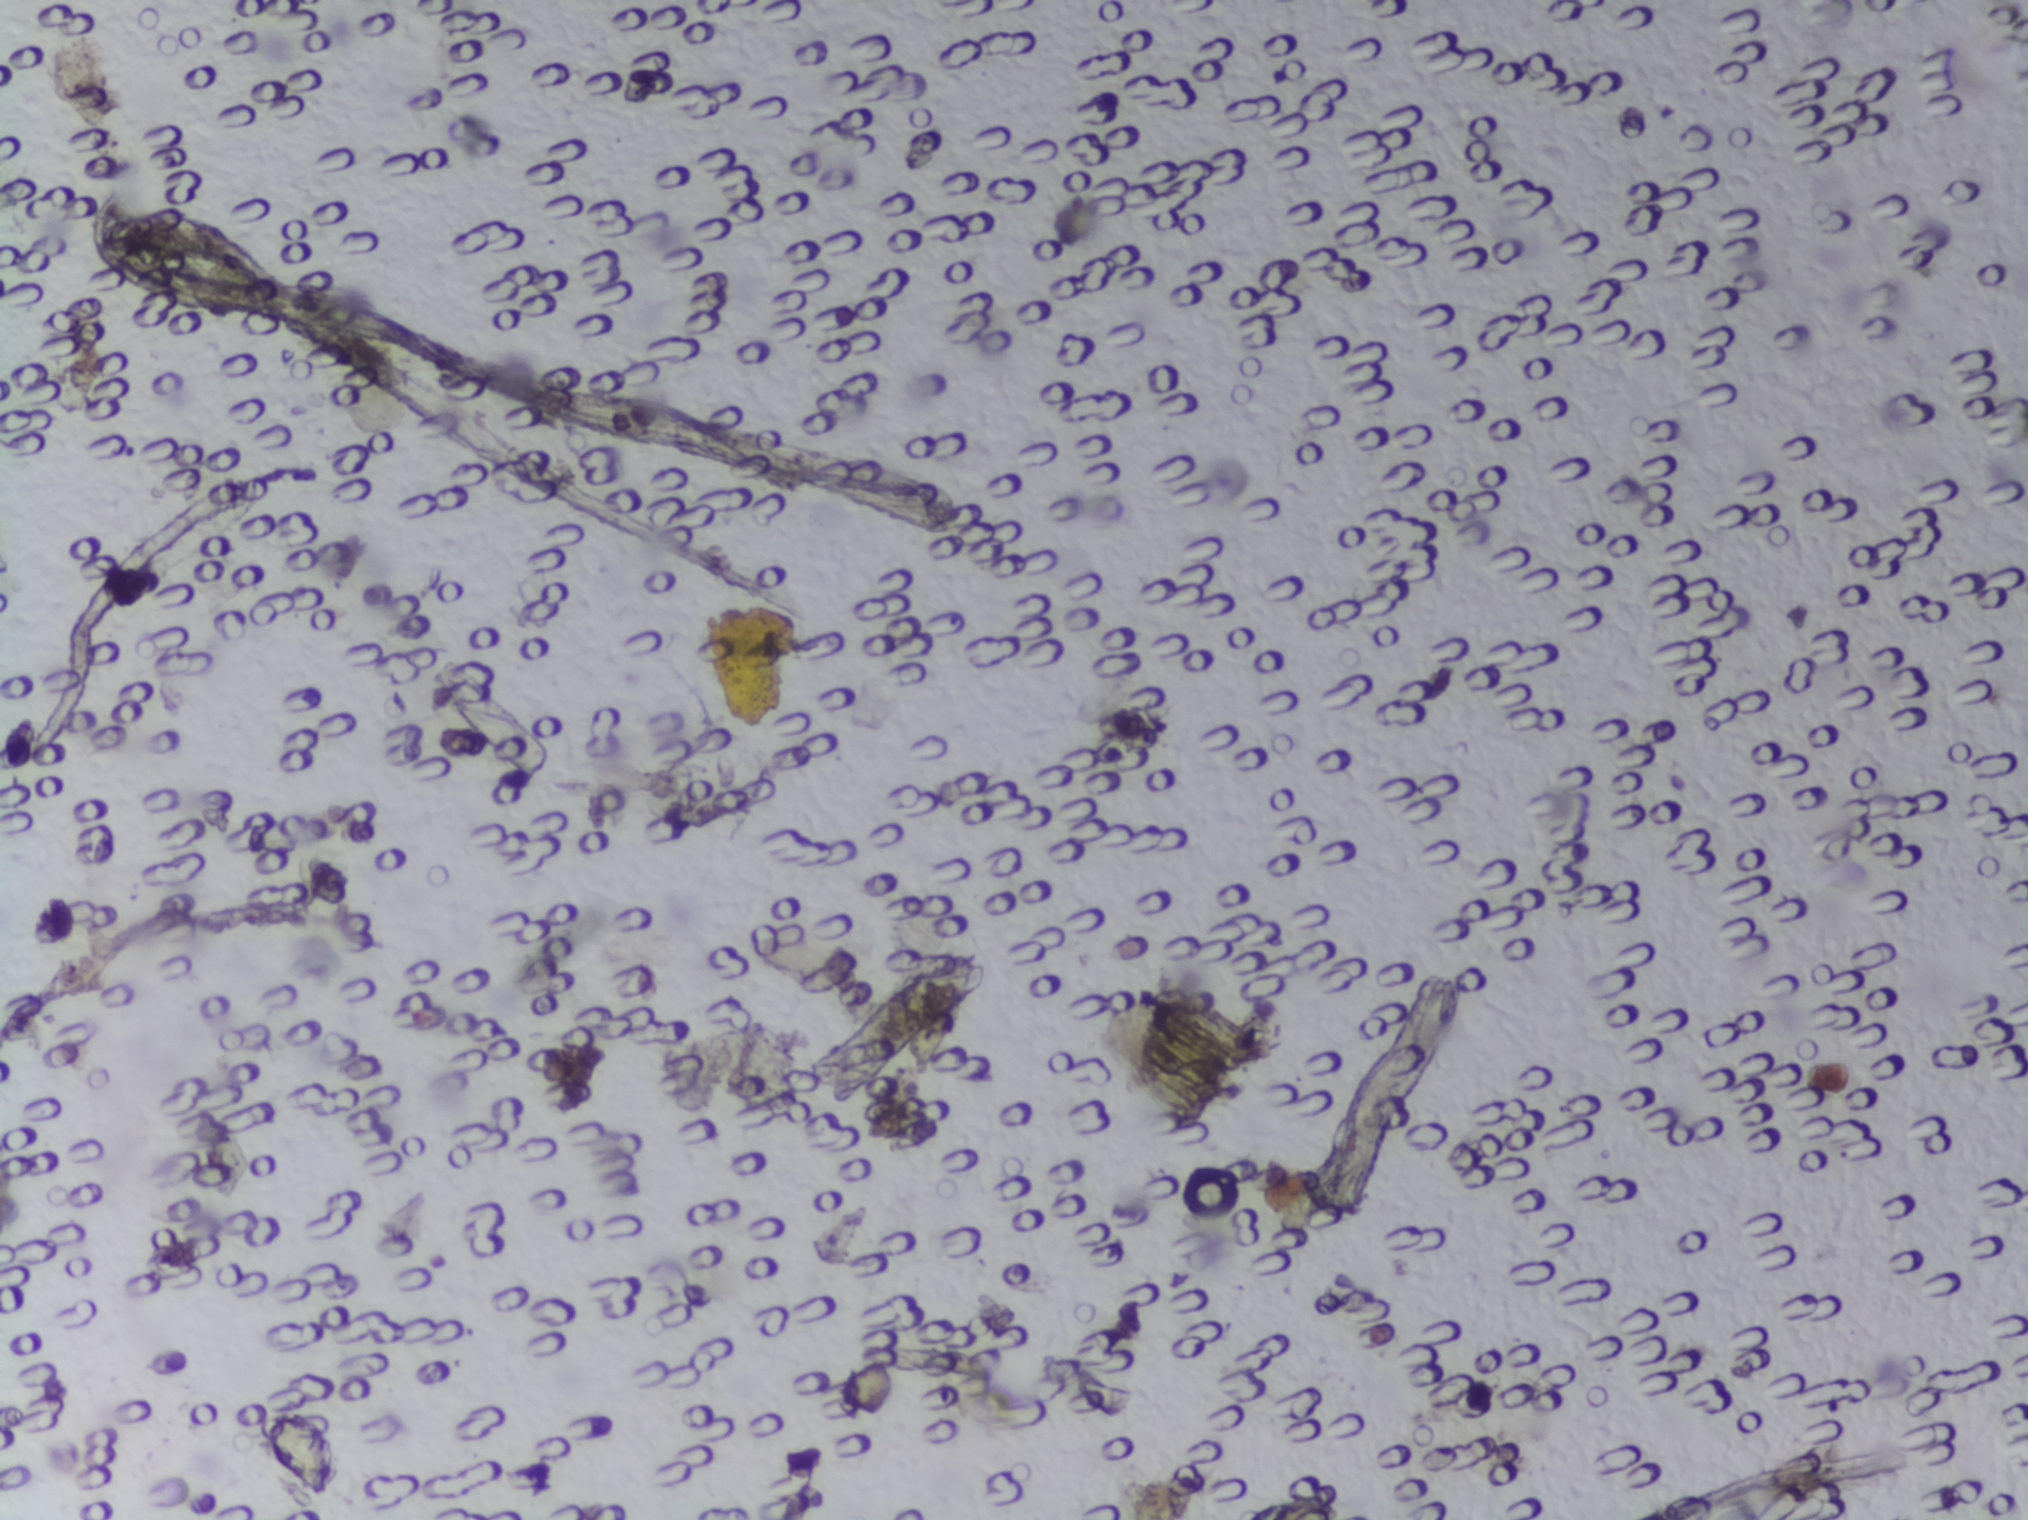
Microscope photograph (4× objective) of a membrane that a urine sample was filtered through.
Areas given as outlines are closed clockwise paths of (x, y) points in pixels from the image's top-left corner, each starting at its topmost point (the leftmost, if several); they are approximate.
No Schistosoma egg is outlined in this image's expert annotation.